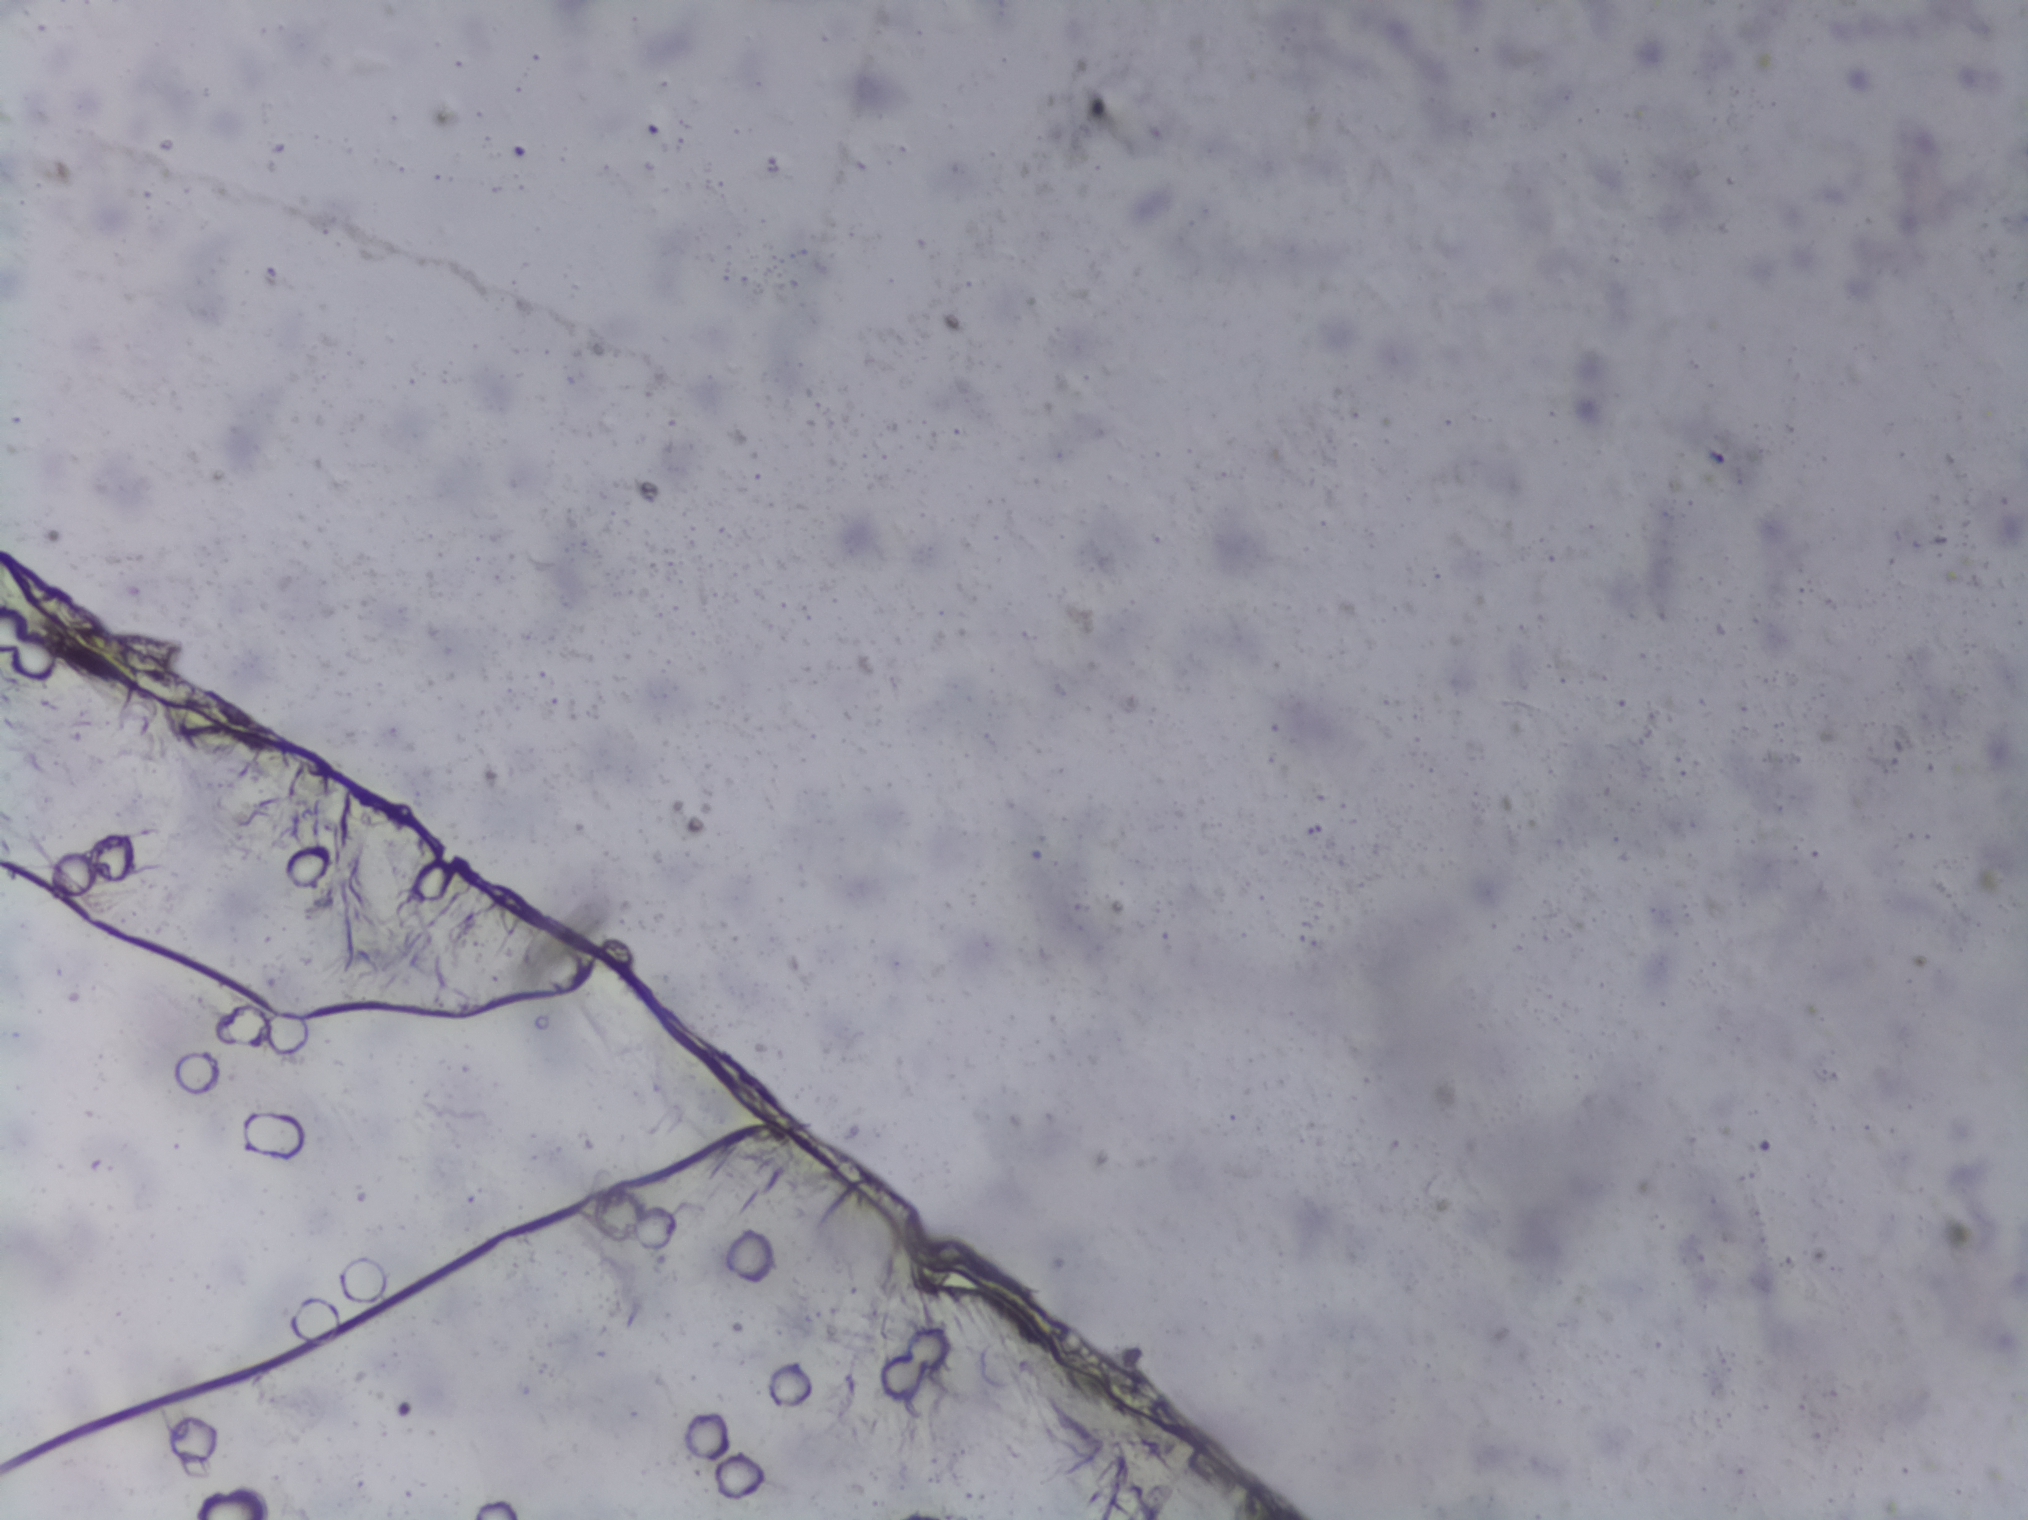
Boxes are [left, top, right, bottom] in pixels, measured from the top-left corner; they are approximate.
Schistosoma eggs: none outlined.
Photomicrograph of a urine filtration membrane, 4× objective. The field of view is about 1.5 mm × 1.1 mm.